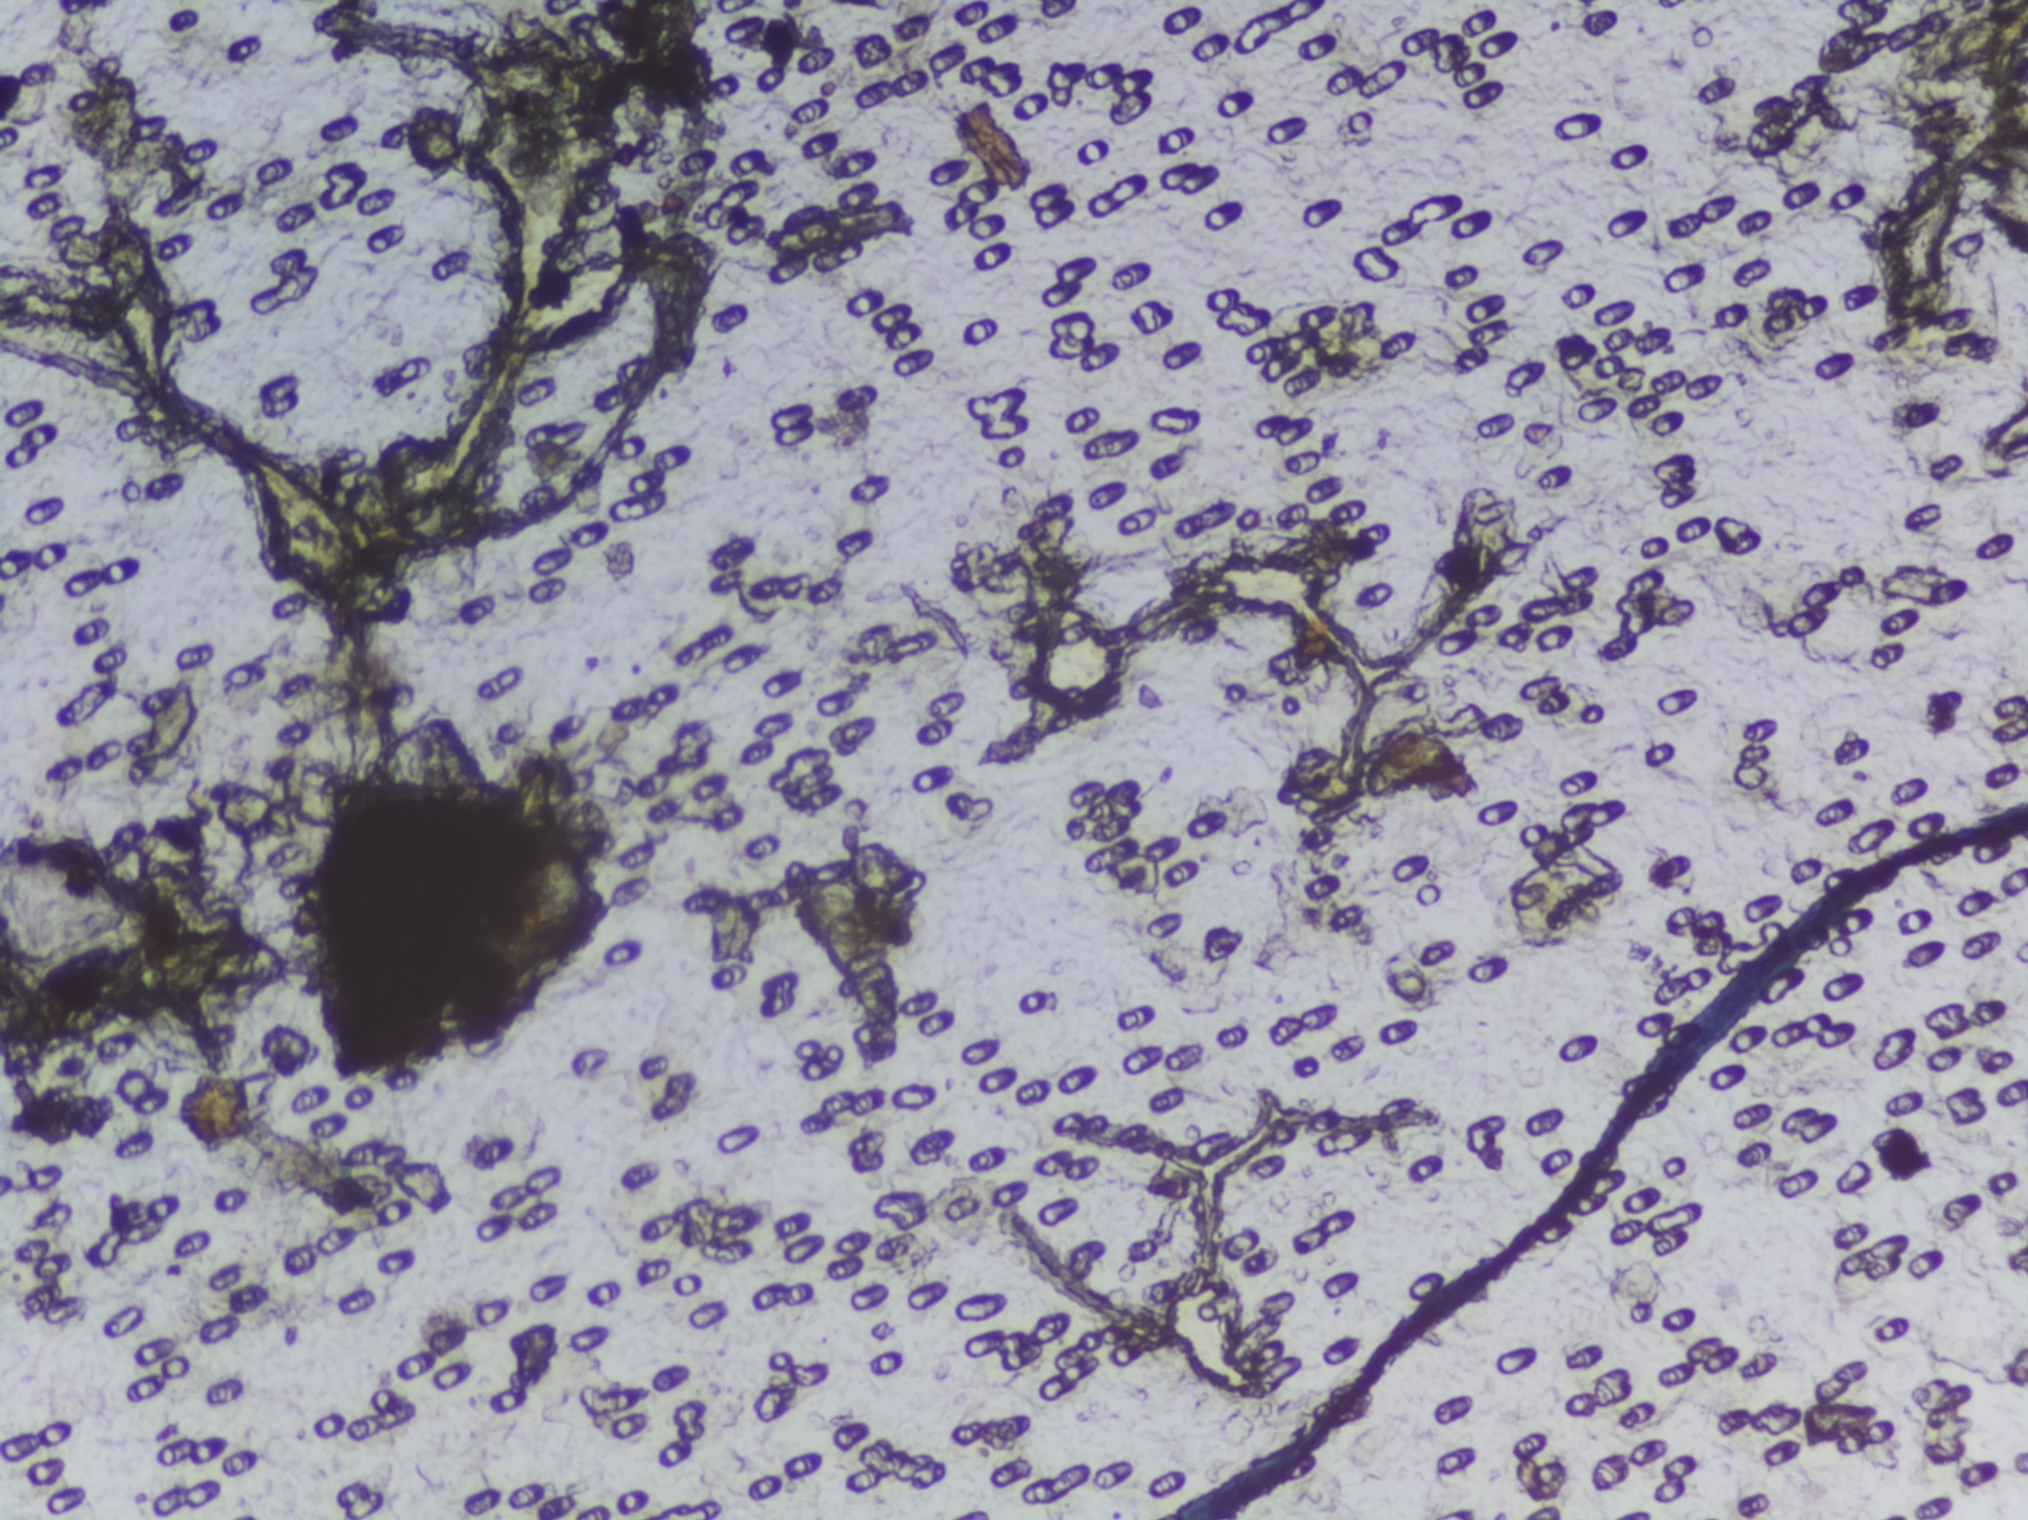
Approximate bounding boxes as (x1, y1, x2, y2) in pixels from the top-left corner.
The expert annotation outlines no Schistosoma egg in this image.
Photograph from an automated digital microscope: urine filter membrane, 4× objective.